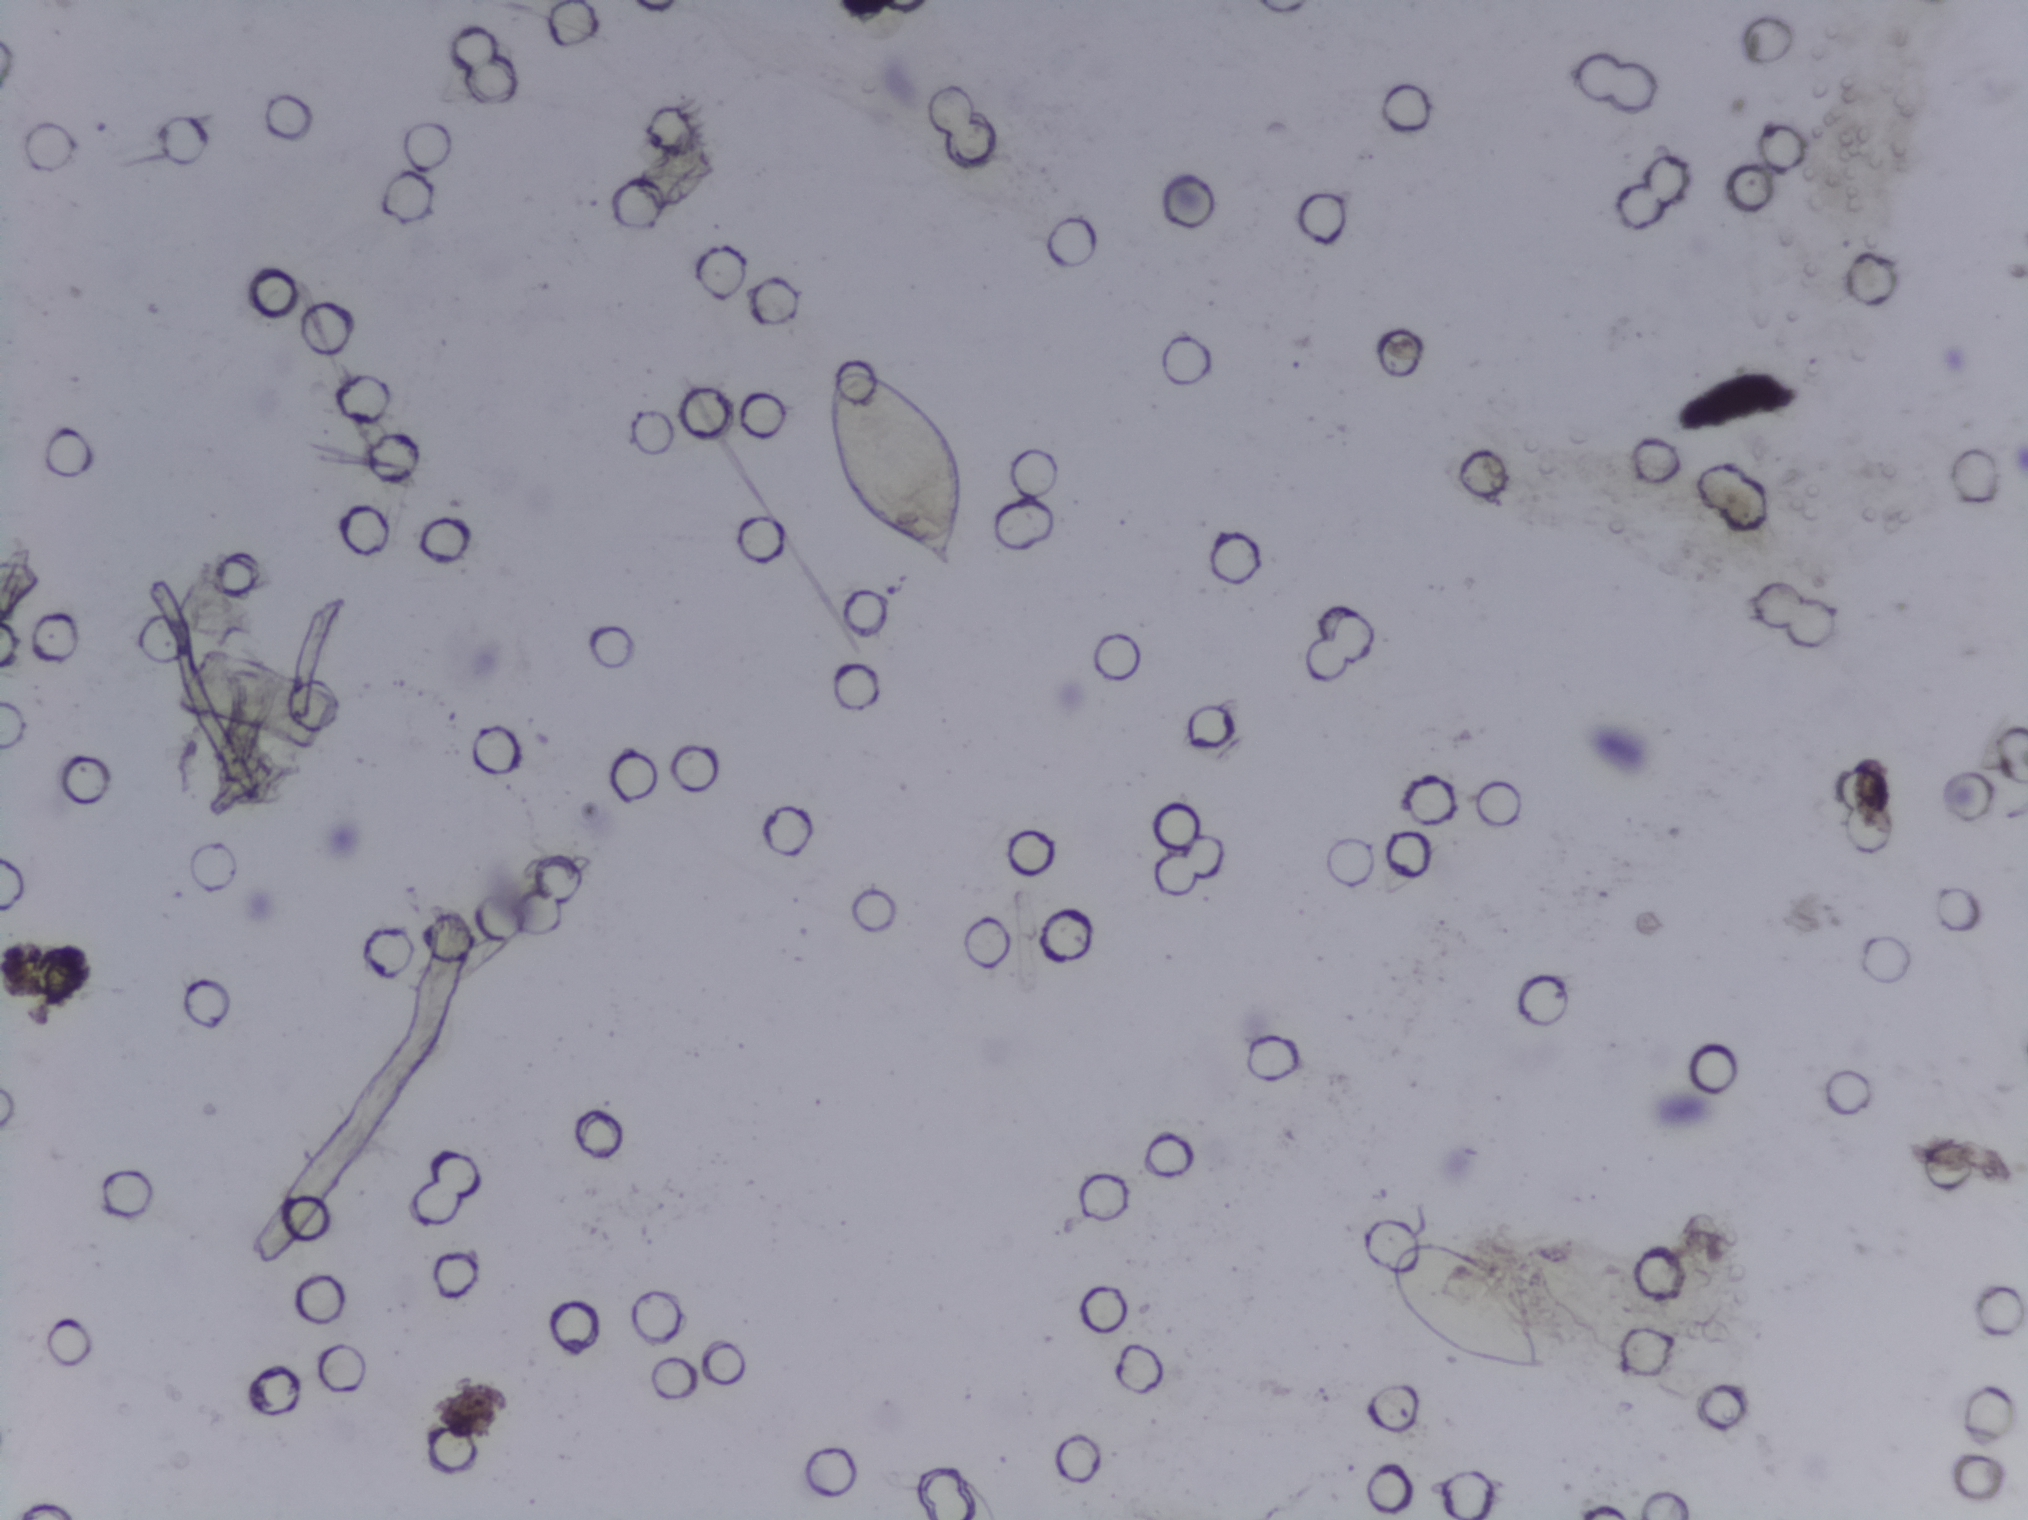
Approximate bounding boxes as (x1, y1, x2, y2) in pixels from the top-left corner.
Schistosoma eggs, outlined areas: (820, 367, 973, 572); (1389, 1237, 1549, 1373). The marked pixels themselves, not the boxes around them, cover about 1.2% of the image. Eggs that touch can end up inside the same outlined area.
Photomicrograph of a urine filtration membrane, 4× objective.